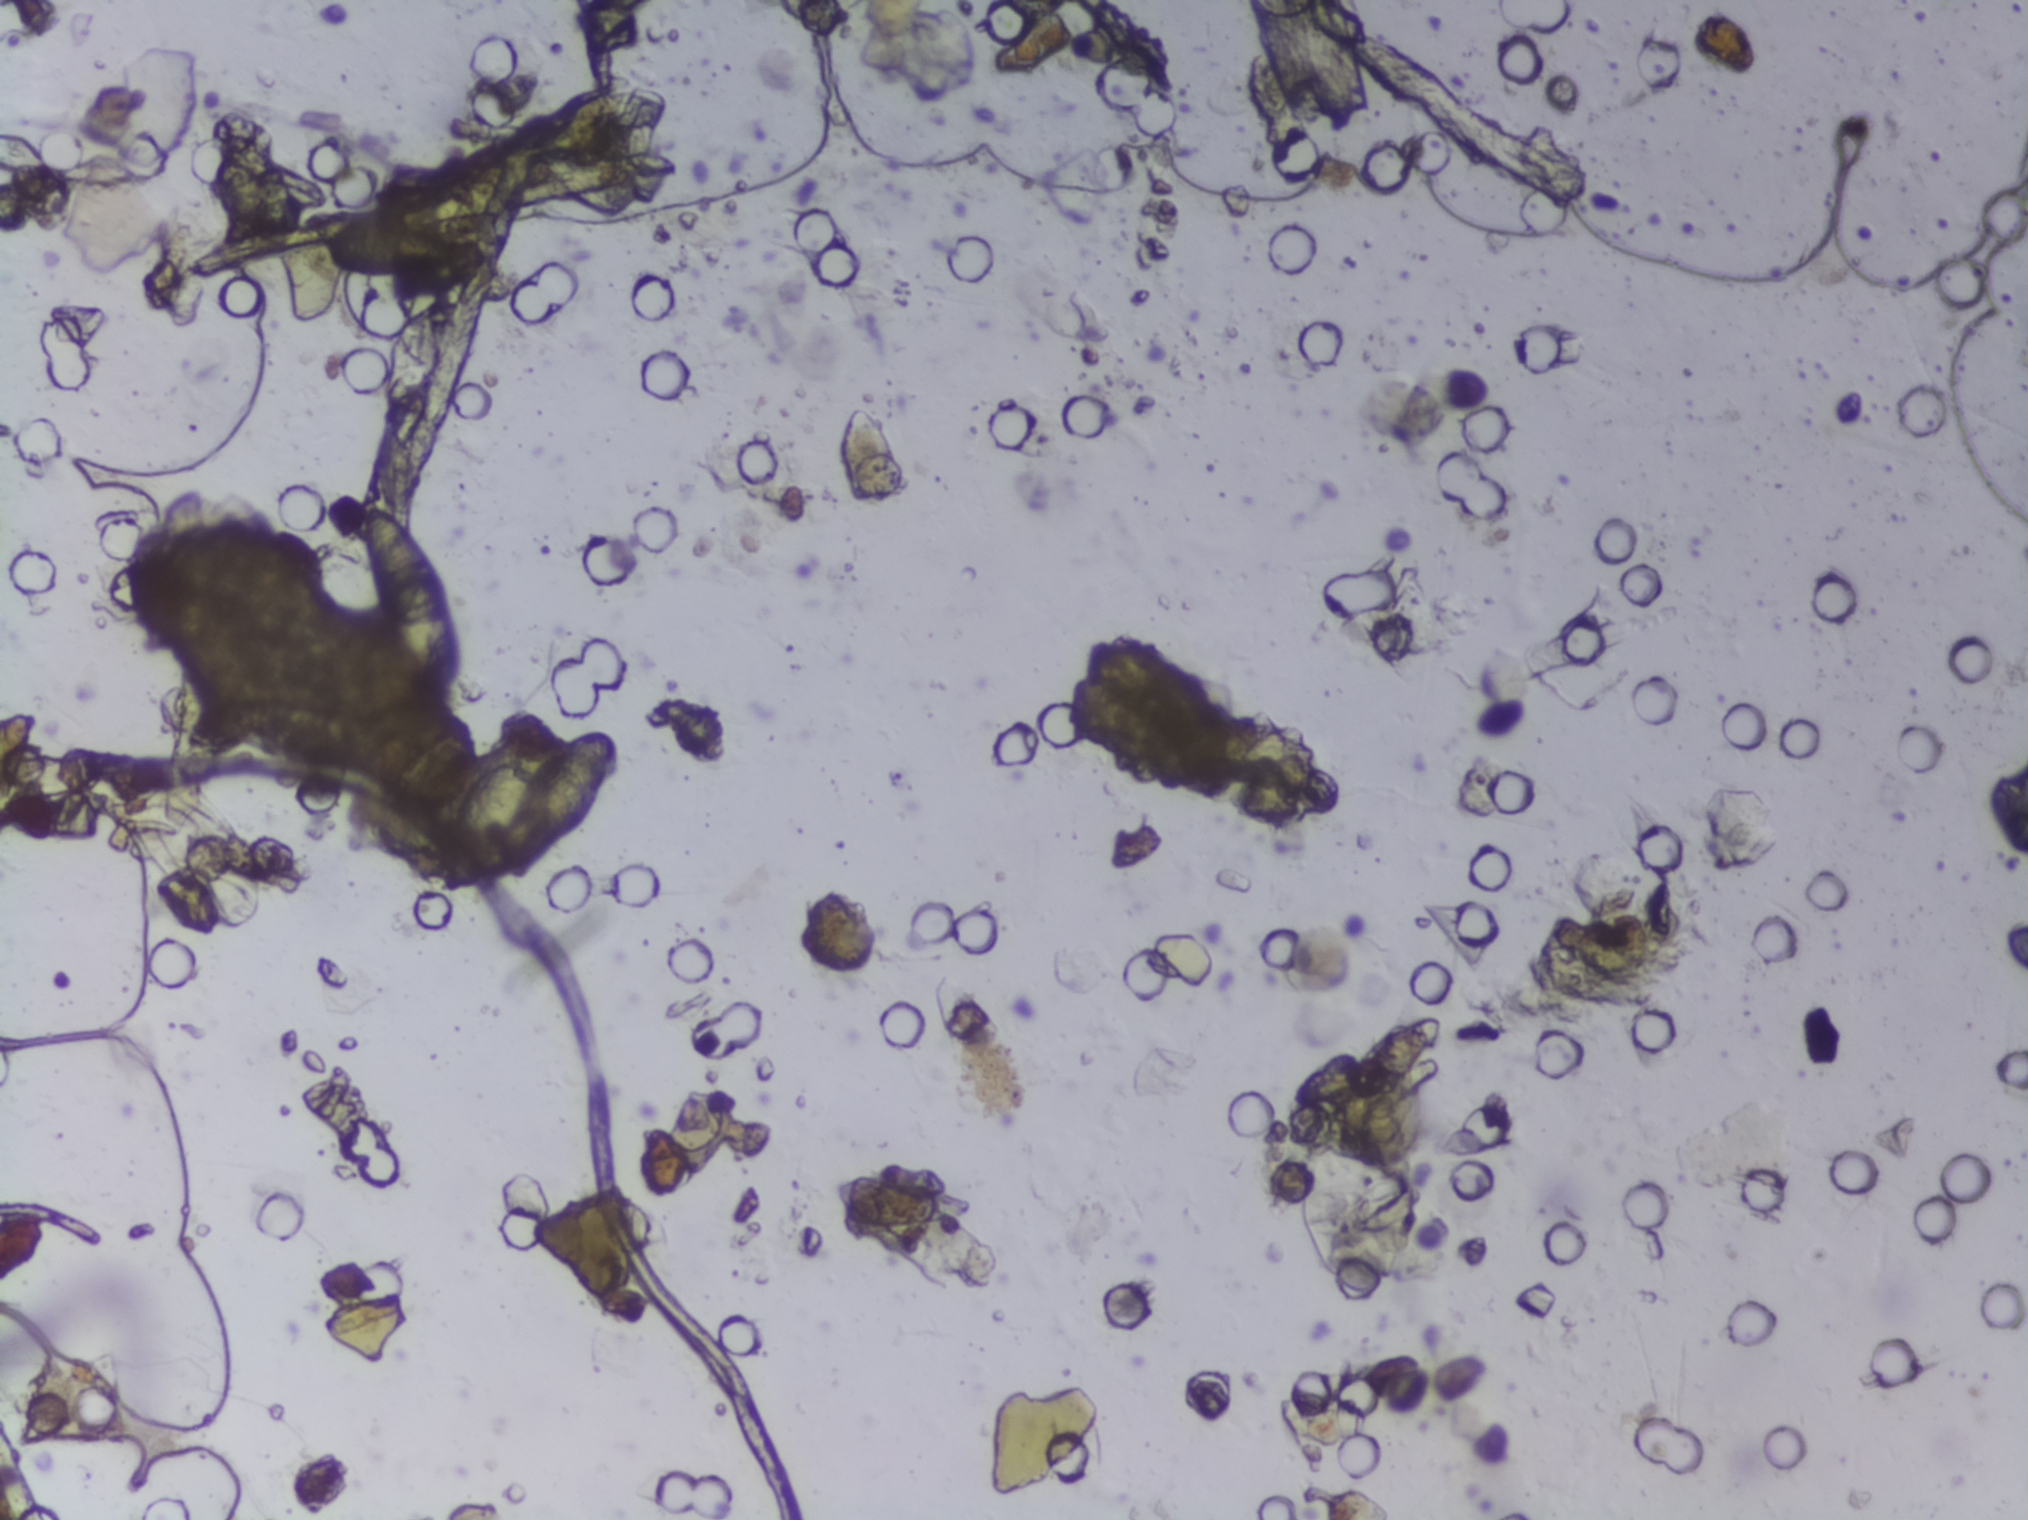
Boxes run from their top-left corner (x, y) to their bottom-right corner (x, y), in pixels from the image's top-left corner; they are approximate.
Findings: two areas outlined as Schistosoma eggs. Locations: (345, 501) to (468, 714); (437, 726) to (626, 894). Eggs that touch can end up inside the same outlined area.
Photomicrograph of a urine filtration membrane, 4× objective.